One field of view of a urine filter membrane, 4× objective, 2028 × 1520 pixels. Field of view: about 1.5 mm wide and 1.1 mm high.
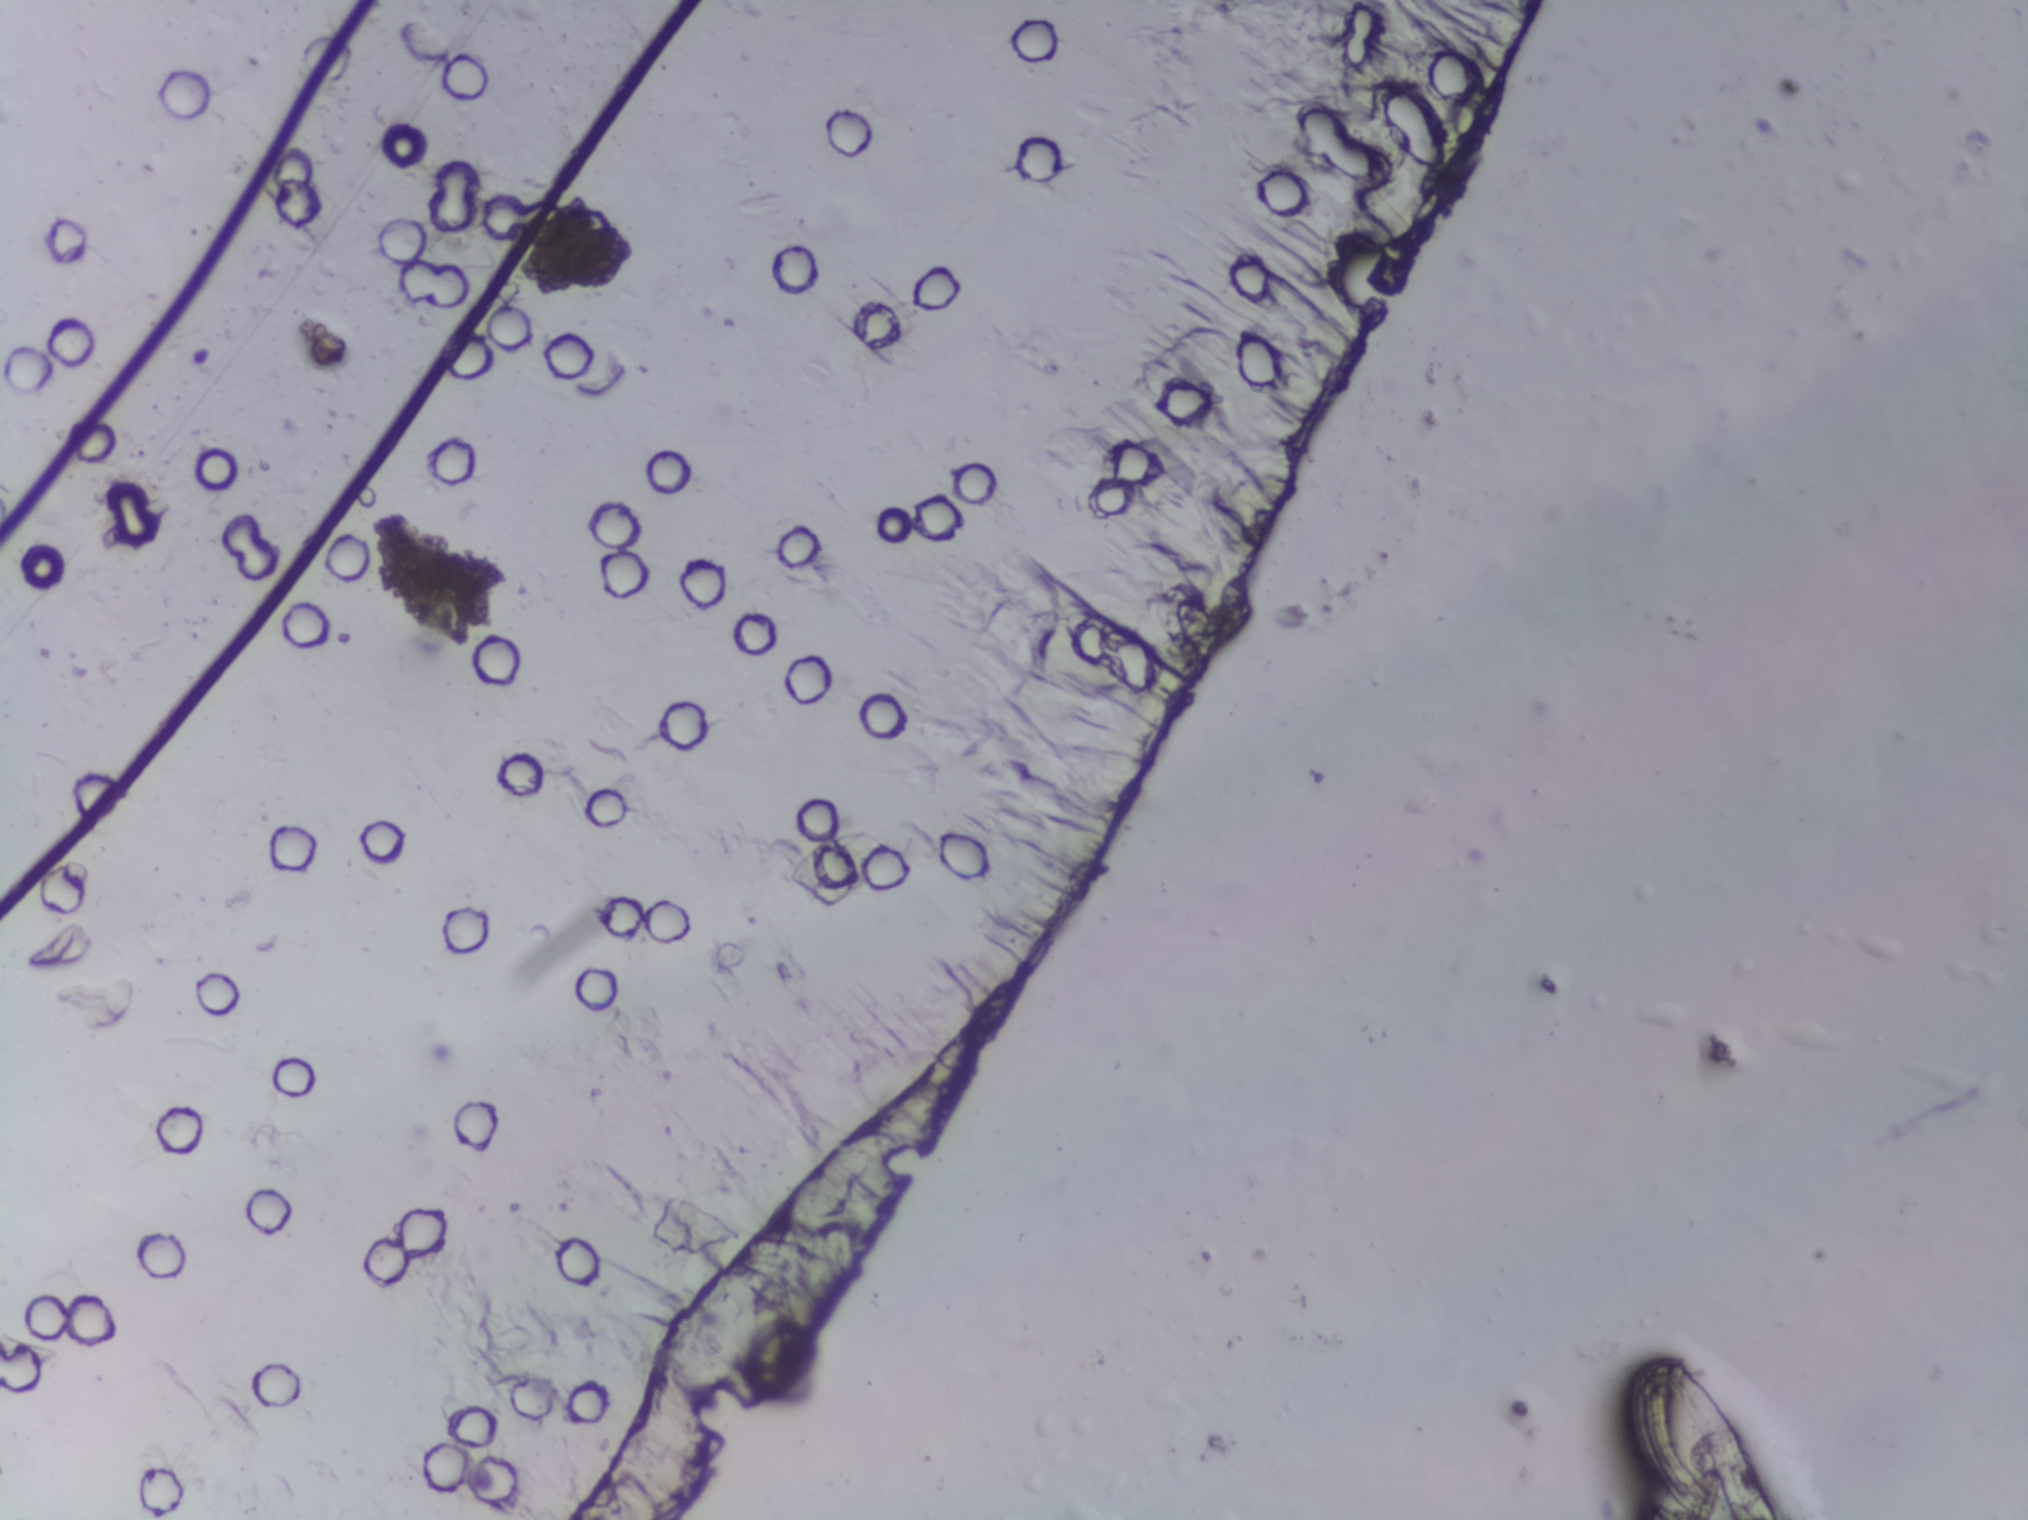
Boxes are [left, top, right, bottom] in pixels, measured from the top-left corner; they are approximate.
The expert annotation outlines no Schistosoma egg in this image.